Urine filtration membrane under a 4× objective, photographed by an automated digital microscope. The field of view is about 1.5 mm × 1.1 mm.
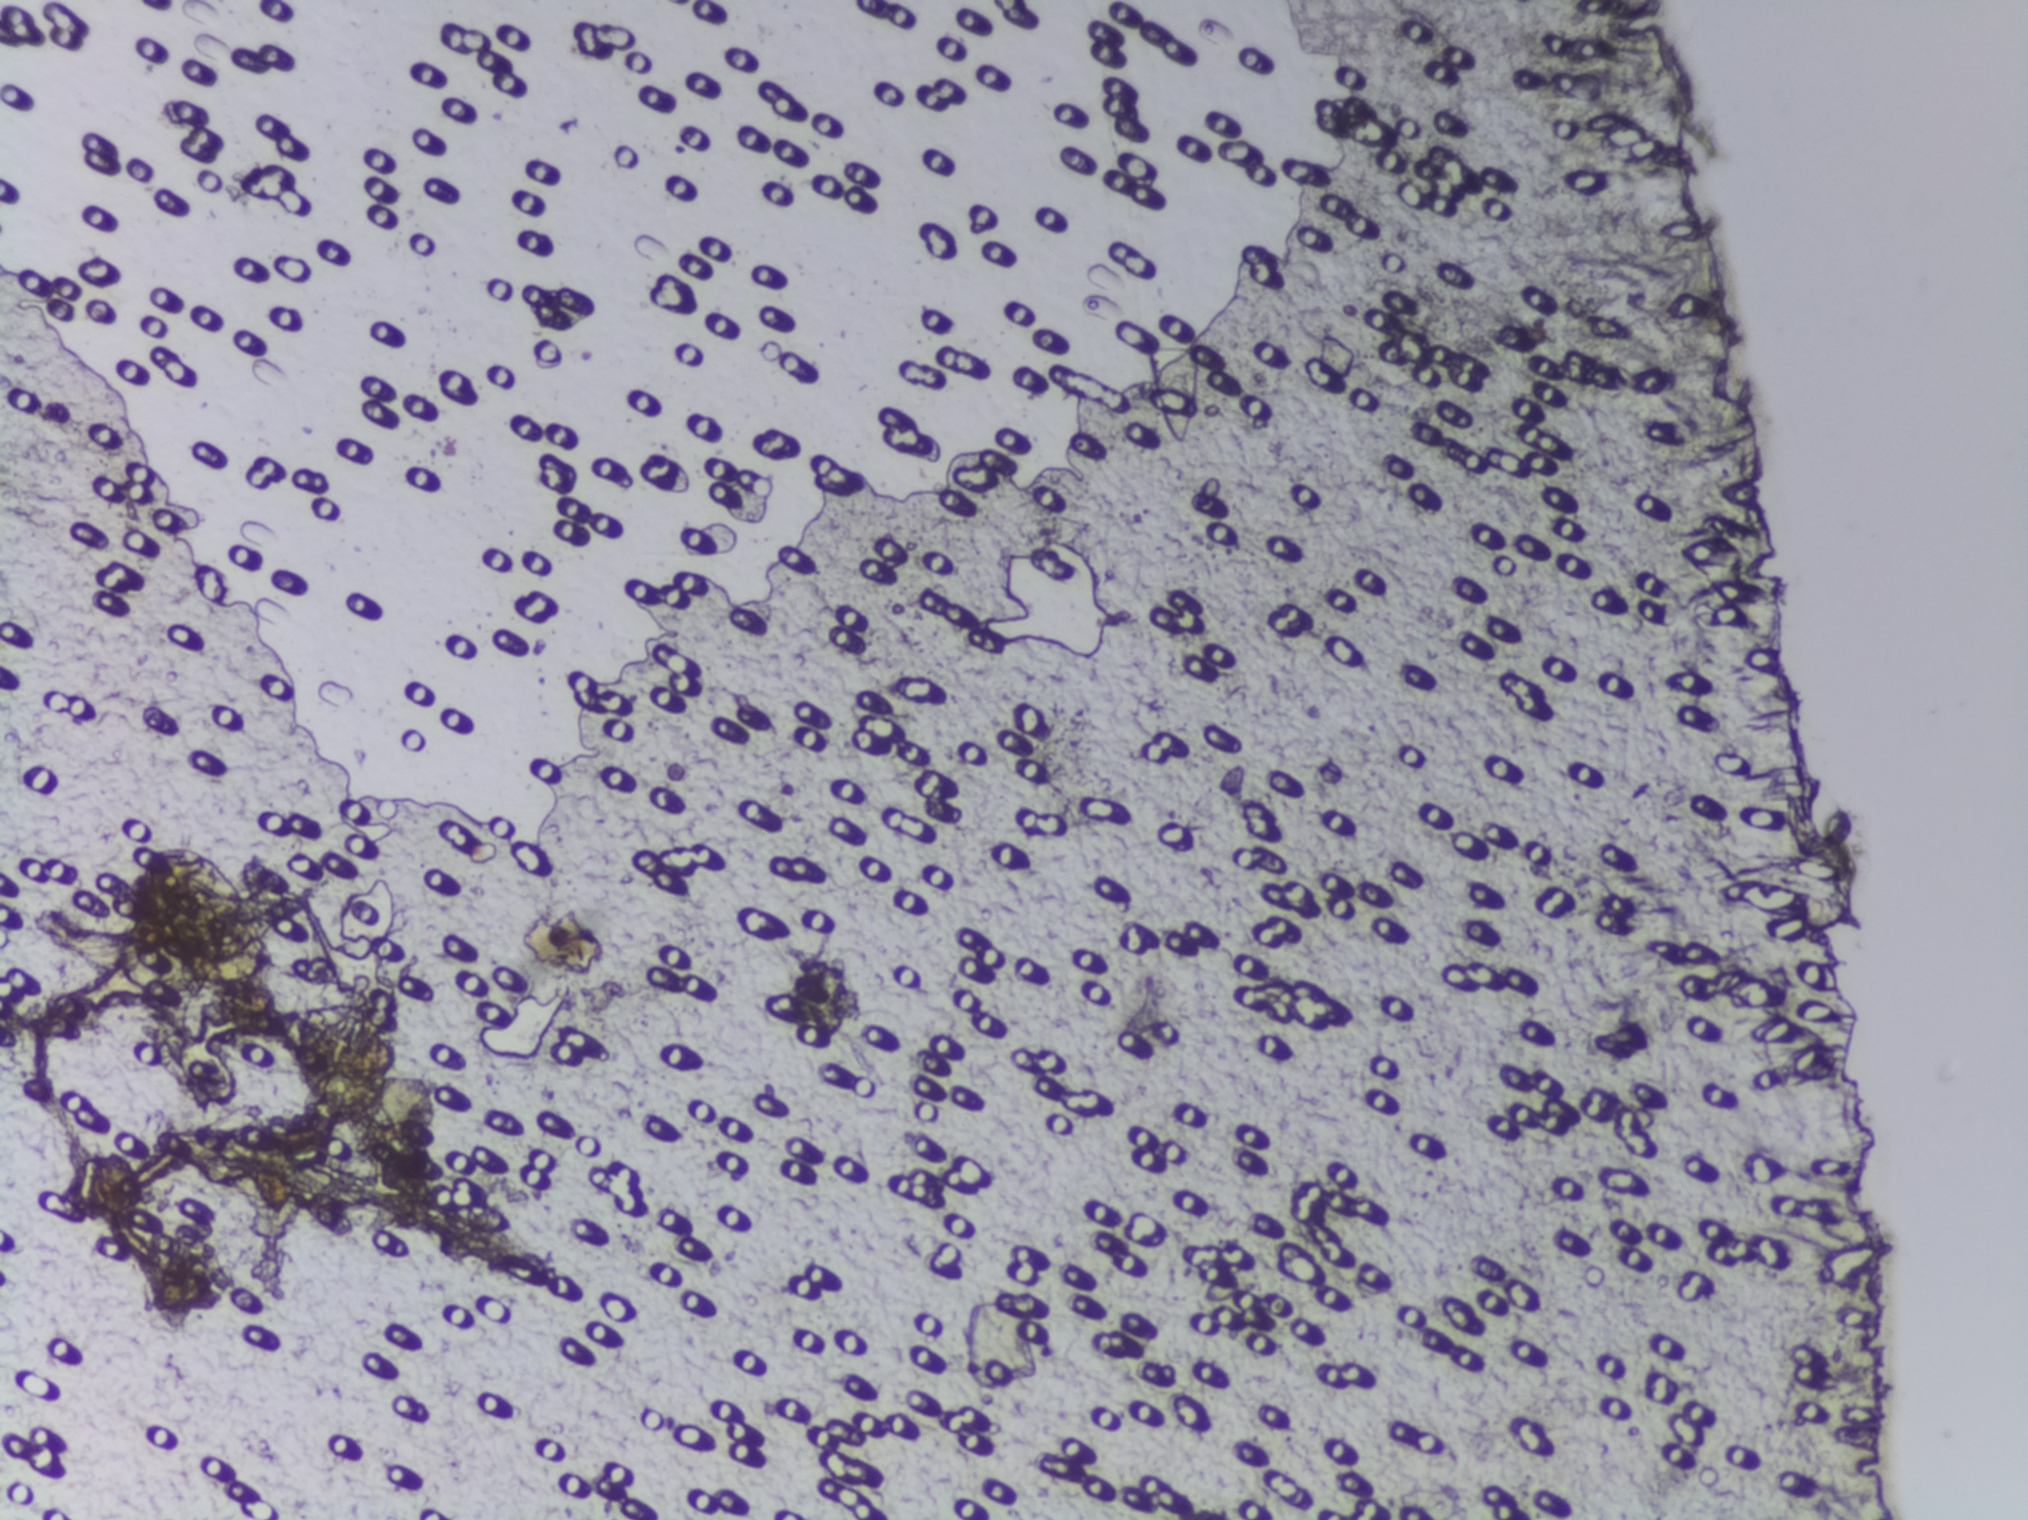
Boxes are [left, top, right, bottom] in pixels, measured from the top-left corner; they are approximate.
No area of this image was outlined as a Schistosoma egg.